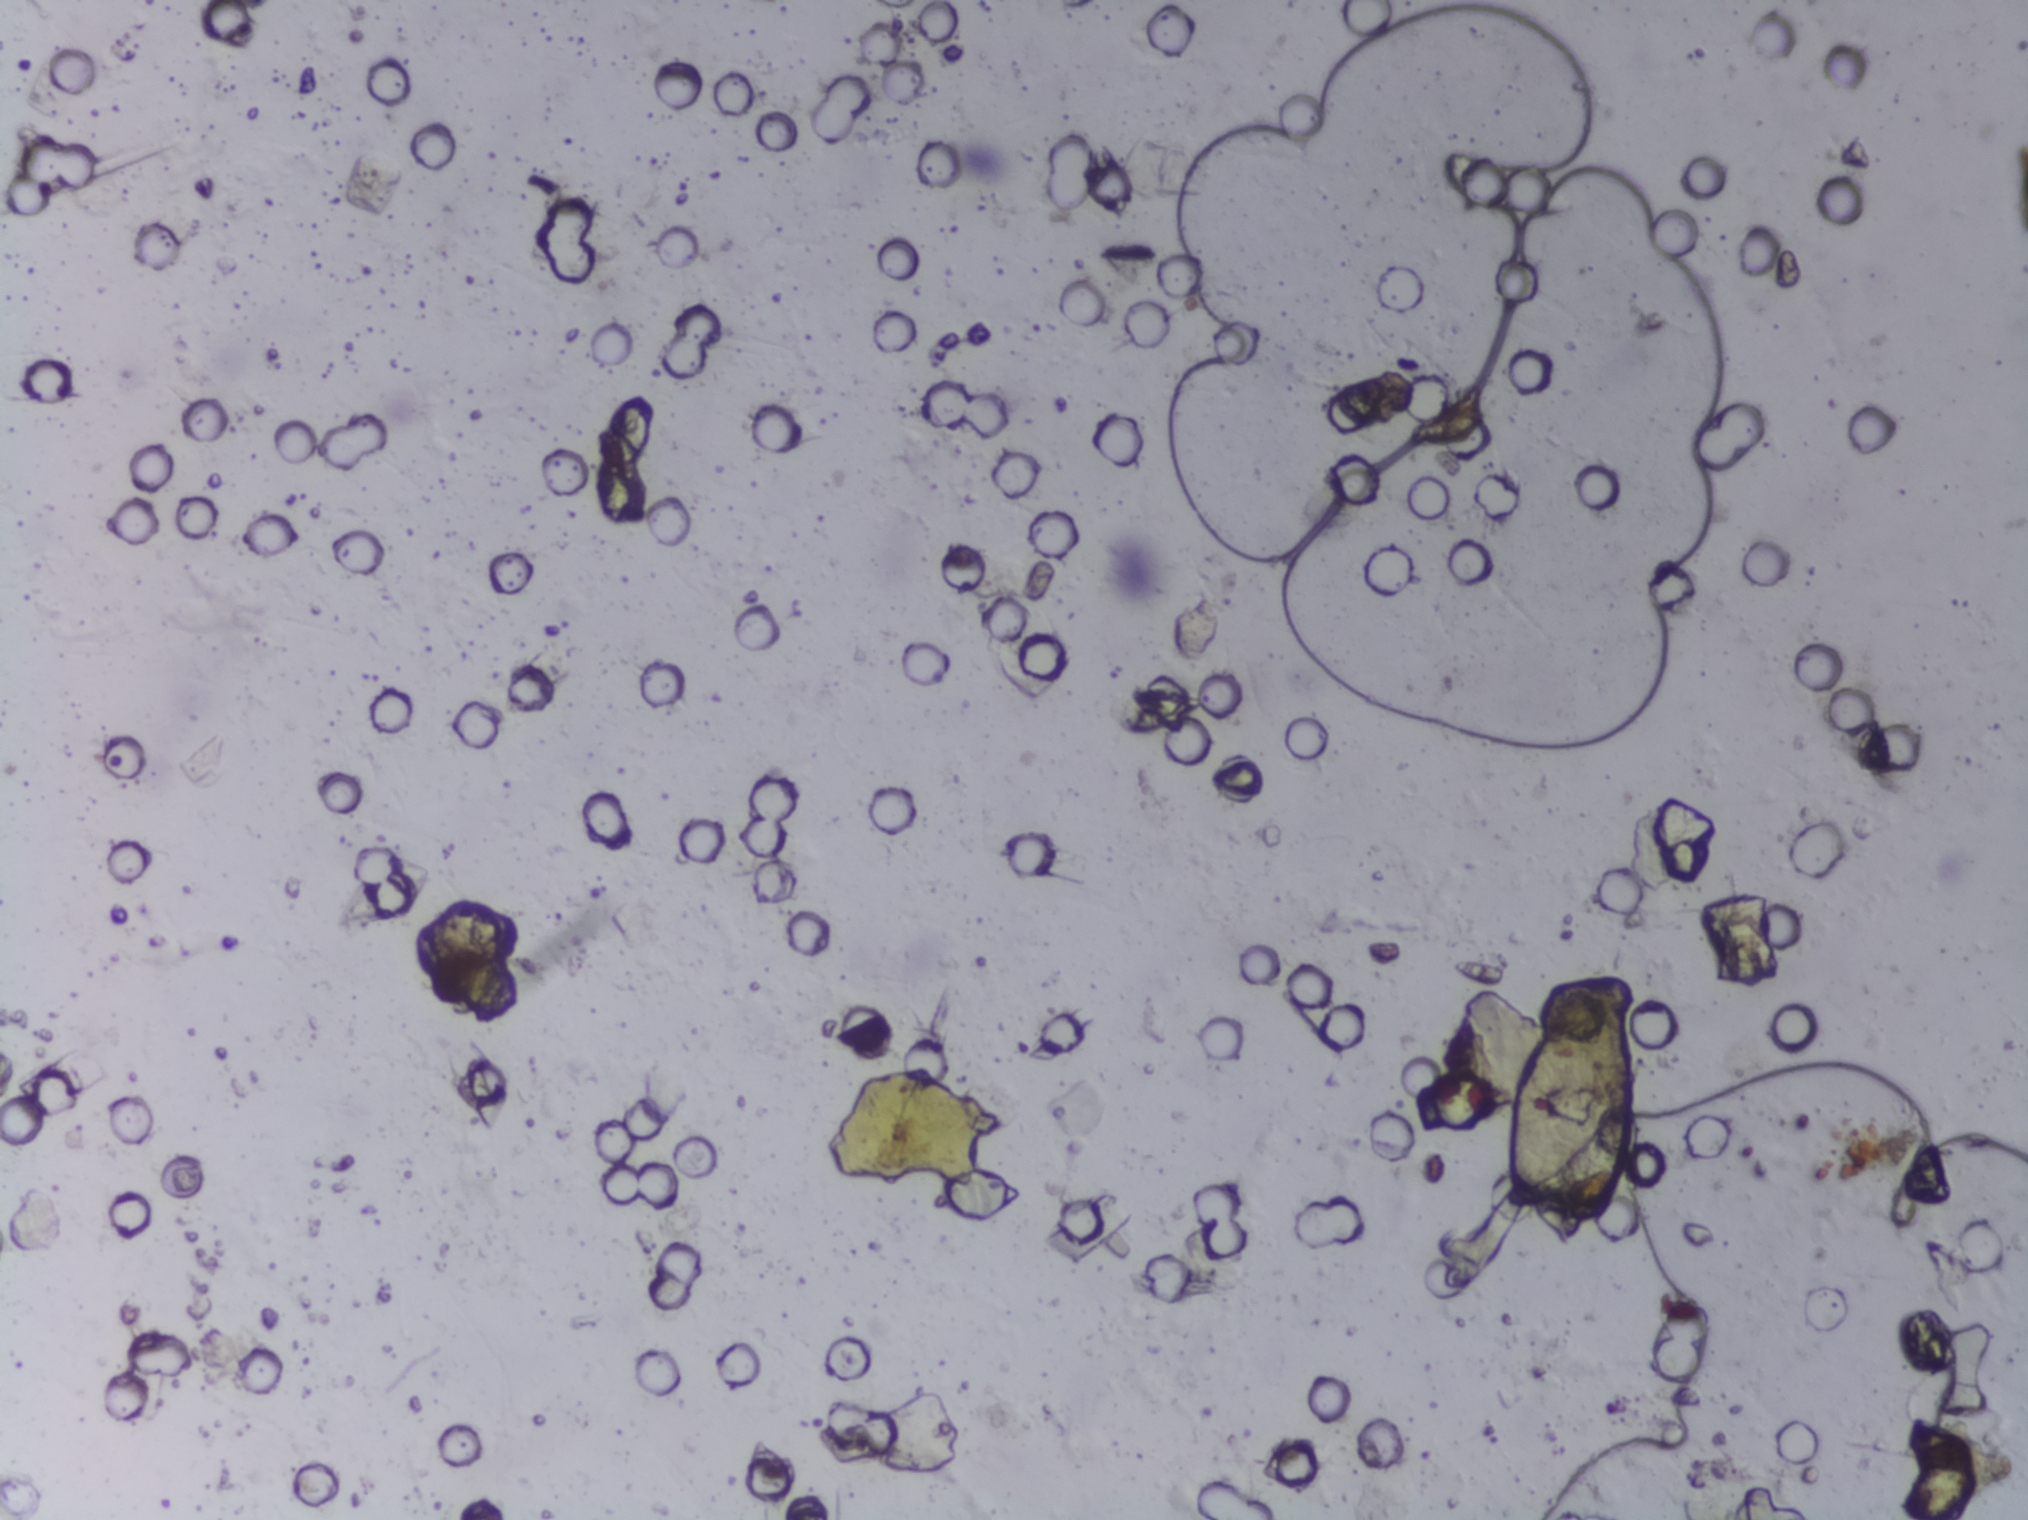
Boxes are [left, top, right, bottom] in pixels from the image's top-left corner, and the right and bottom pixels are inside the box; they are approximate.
{"schistosoma_egg_areas_xyxy_px": [[1499, 975, 1639, 1201]]}
Eggs that touch can end up inside the same outlined area.
Urine filtration membrane under a 4× objective, photographed by an automated digital microscope.